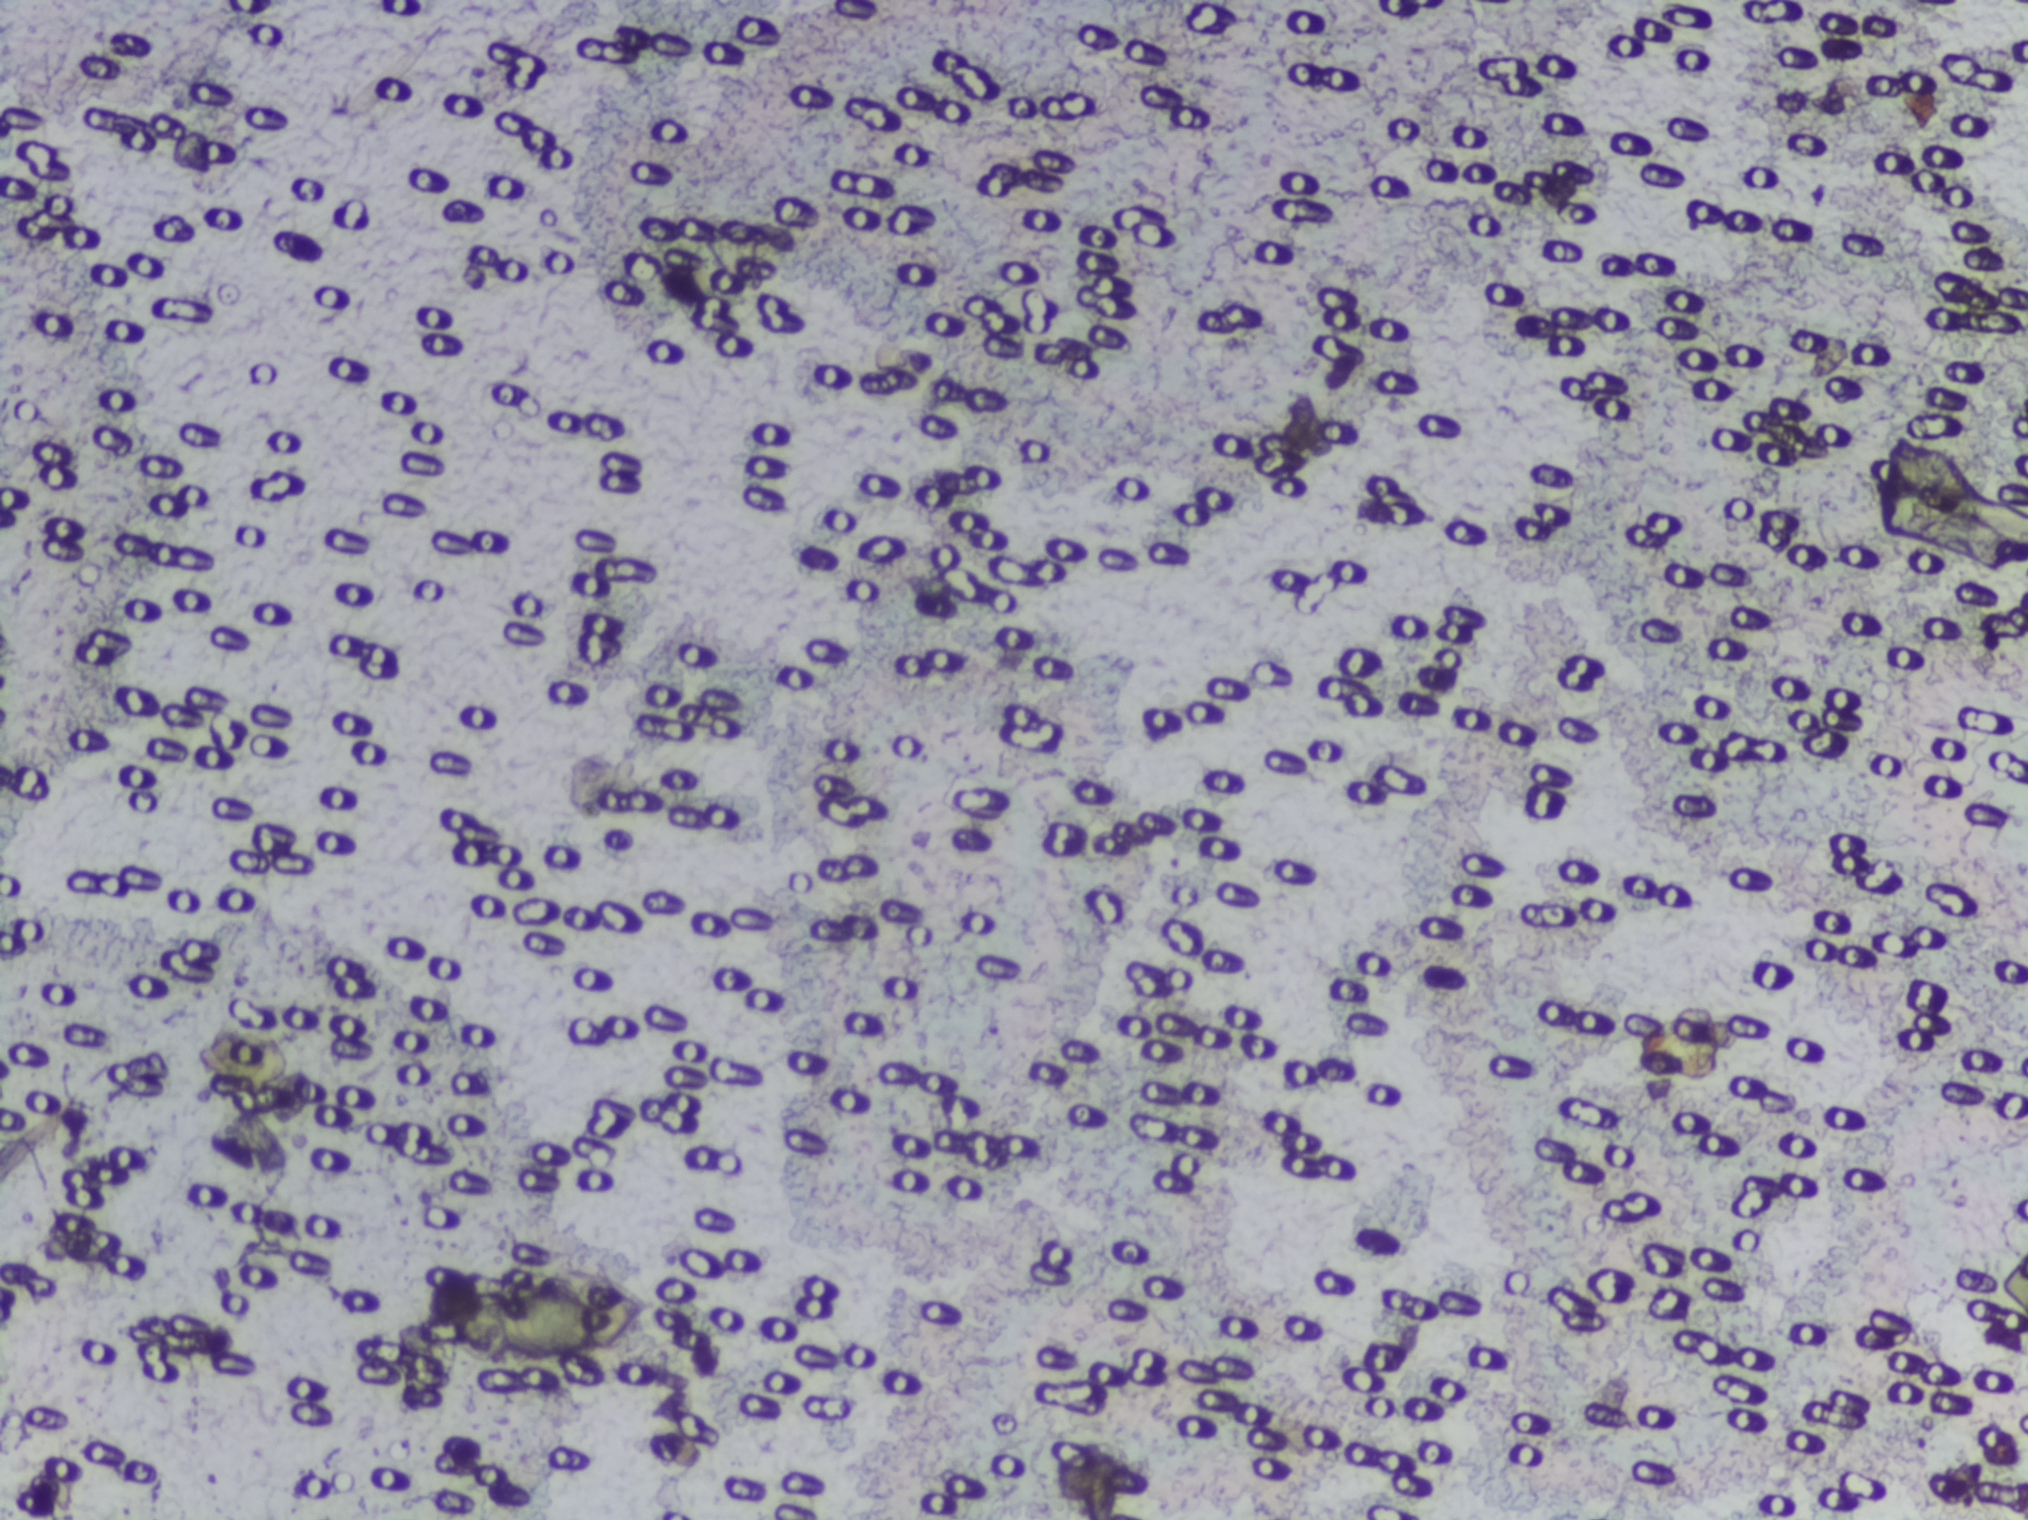
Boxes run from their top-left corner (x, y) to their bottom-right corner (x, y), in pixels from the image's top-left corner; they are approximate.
Areas outlined as Schistosoma eggs:
1. (430, 1263) to (668, 1362)
A single outlined area may contain several eggs.
One field of view of a urine filter membrane, 4× objective, 2028 × 1520 pixels.